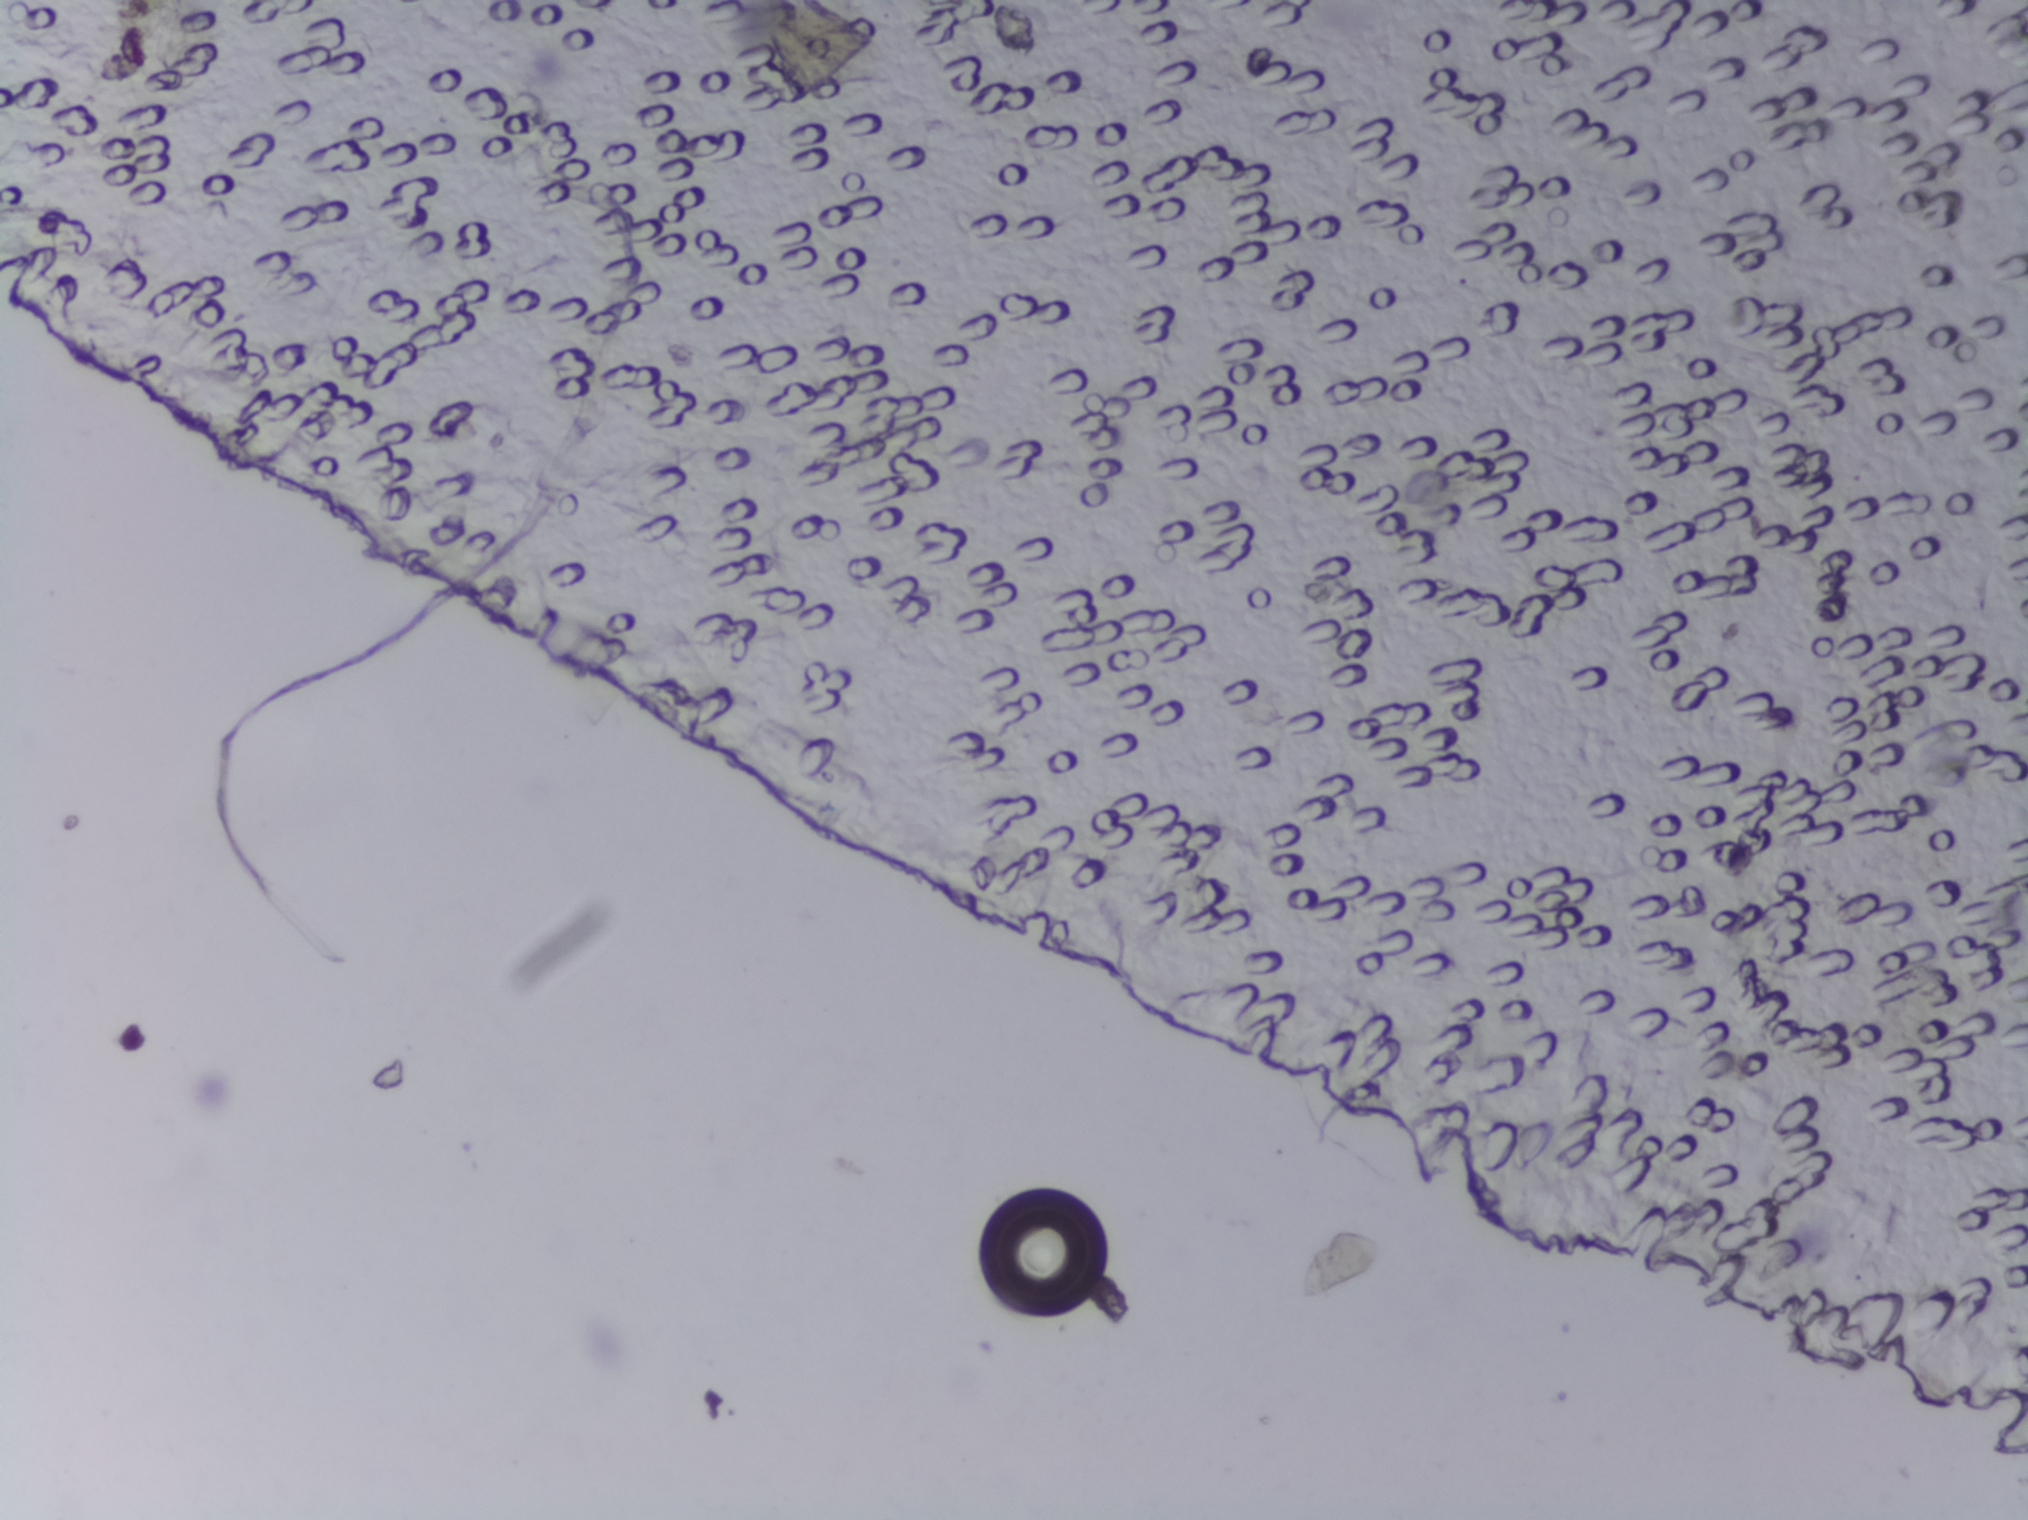
Photograph from an automated digital microscope: urine filter membrane, 4× objective. The image covers about 1.5 × 1.1 mm of the membrane.
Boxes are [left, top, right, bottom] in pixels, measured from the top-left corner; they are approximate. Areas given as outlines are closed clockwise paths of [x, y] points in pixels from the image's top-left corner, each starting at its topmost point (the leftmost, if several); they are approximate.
The expert annotation outlines no Schistosoma egg in this image.